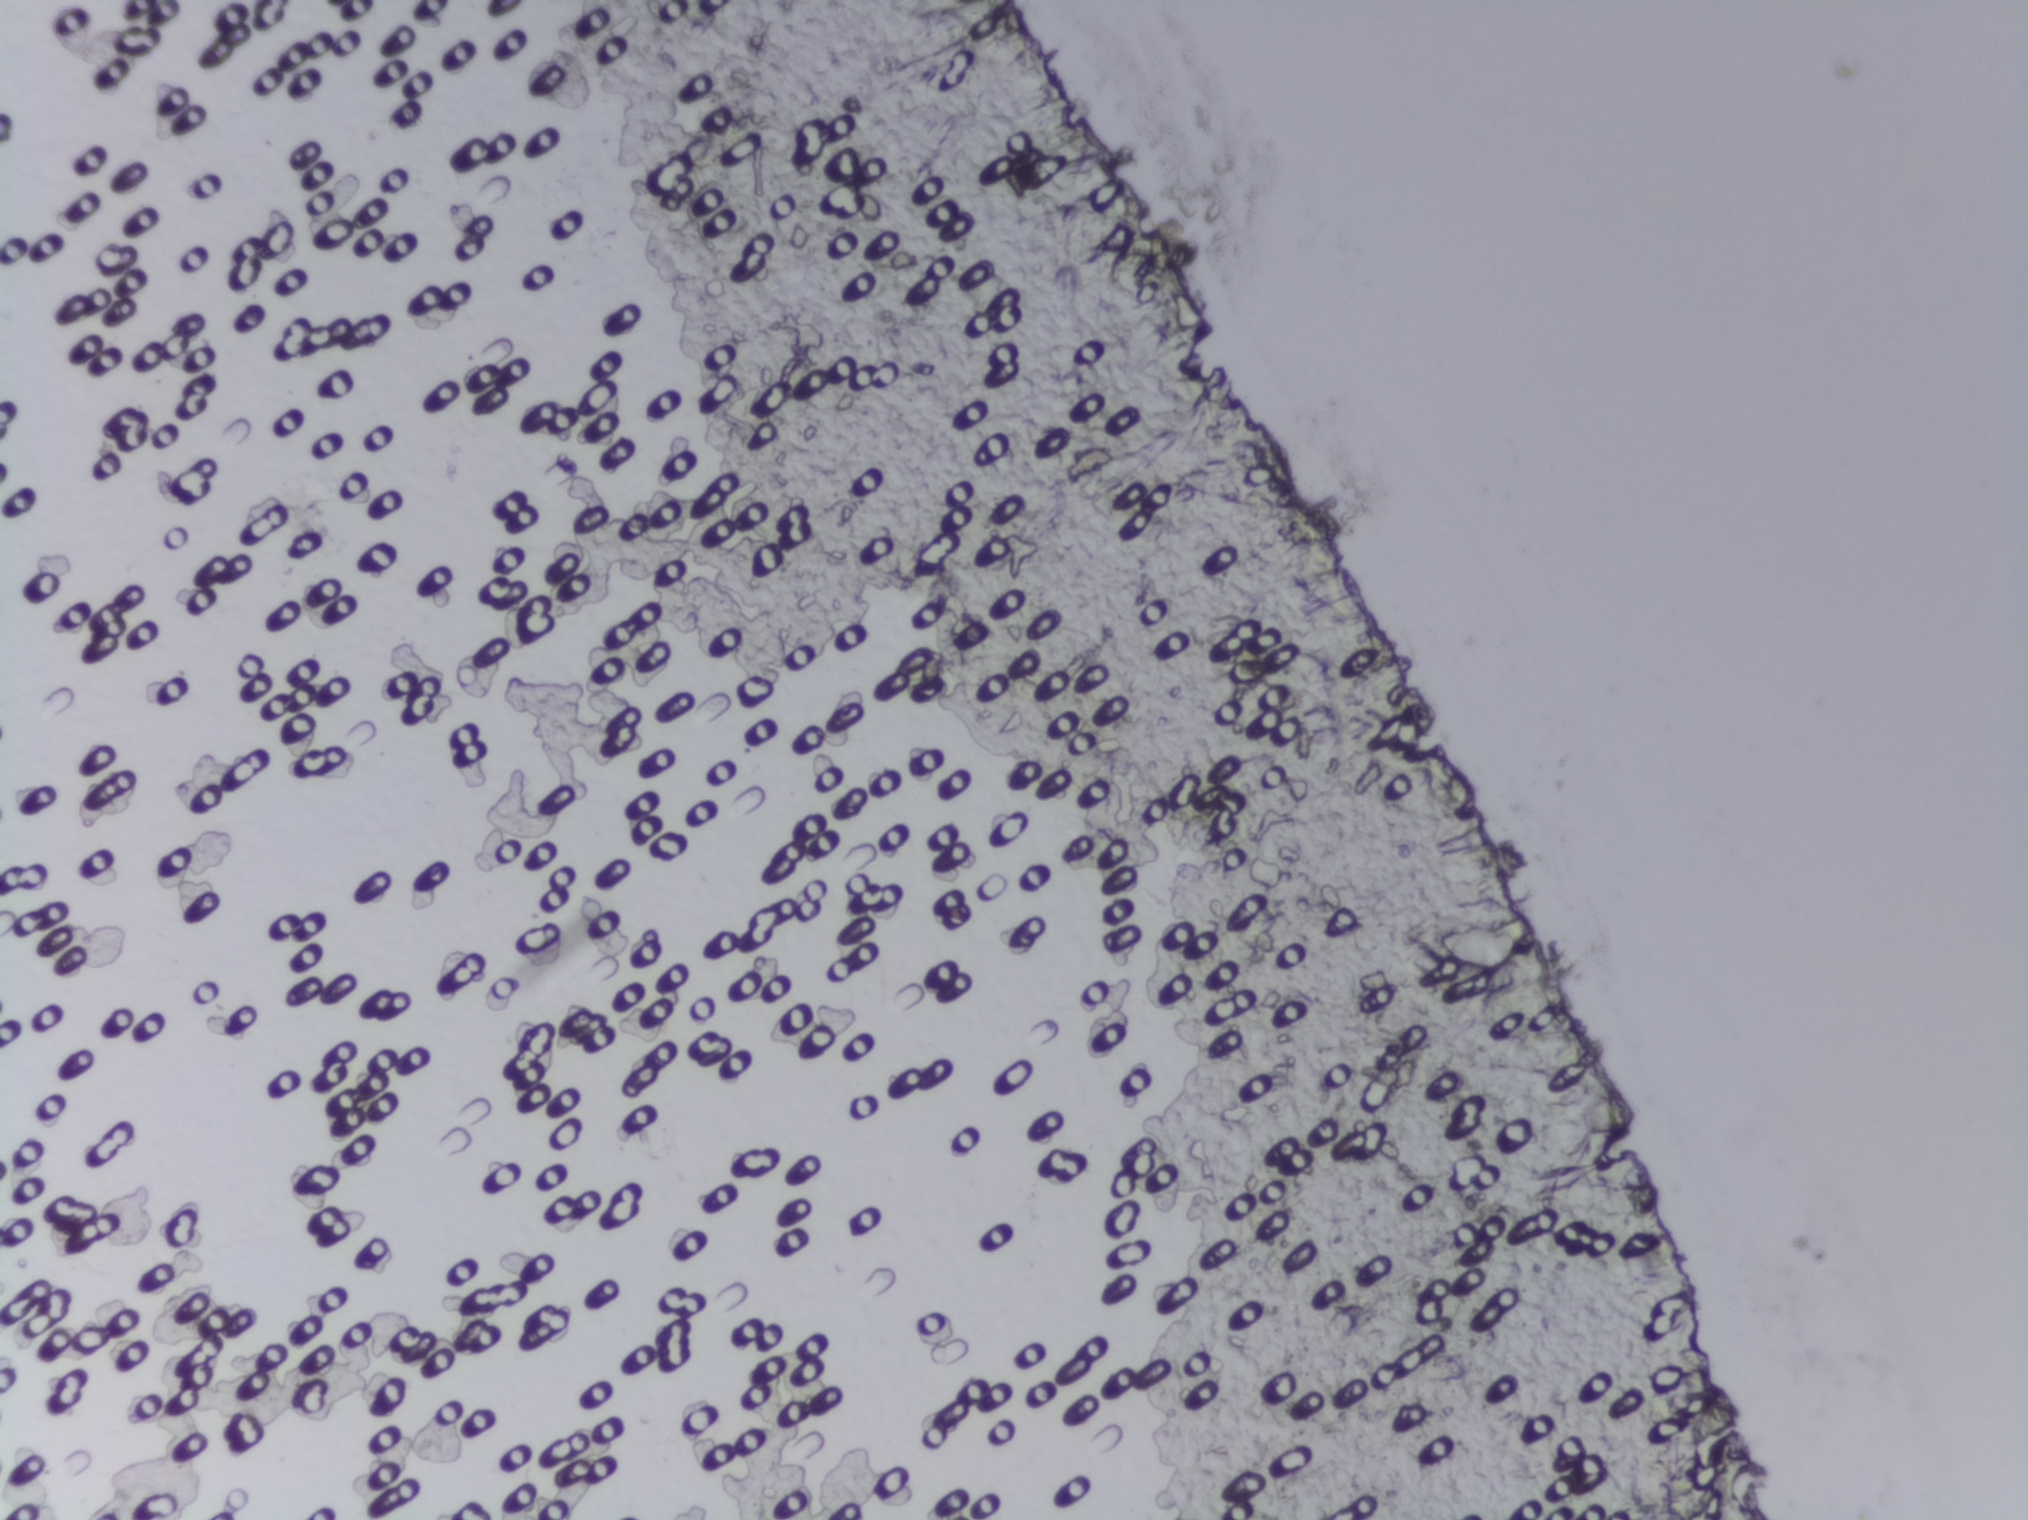
Photomicrograph of a urine filtration membrane, 4× objective. Field of view: about 1.5 mm wide and 1.1 mm high.
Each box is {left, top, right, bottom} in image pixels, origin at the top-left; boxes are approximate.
No Schistosoma egg is outlined in this image's expert annotation.